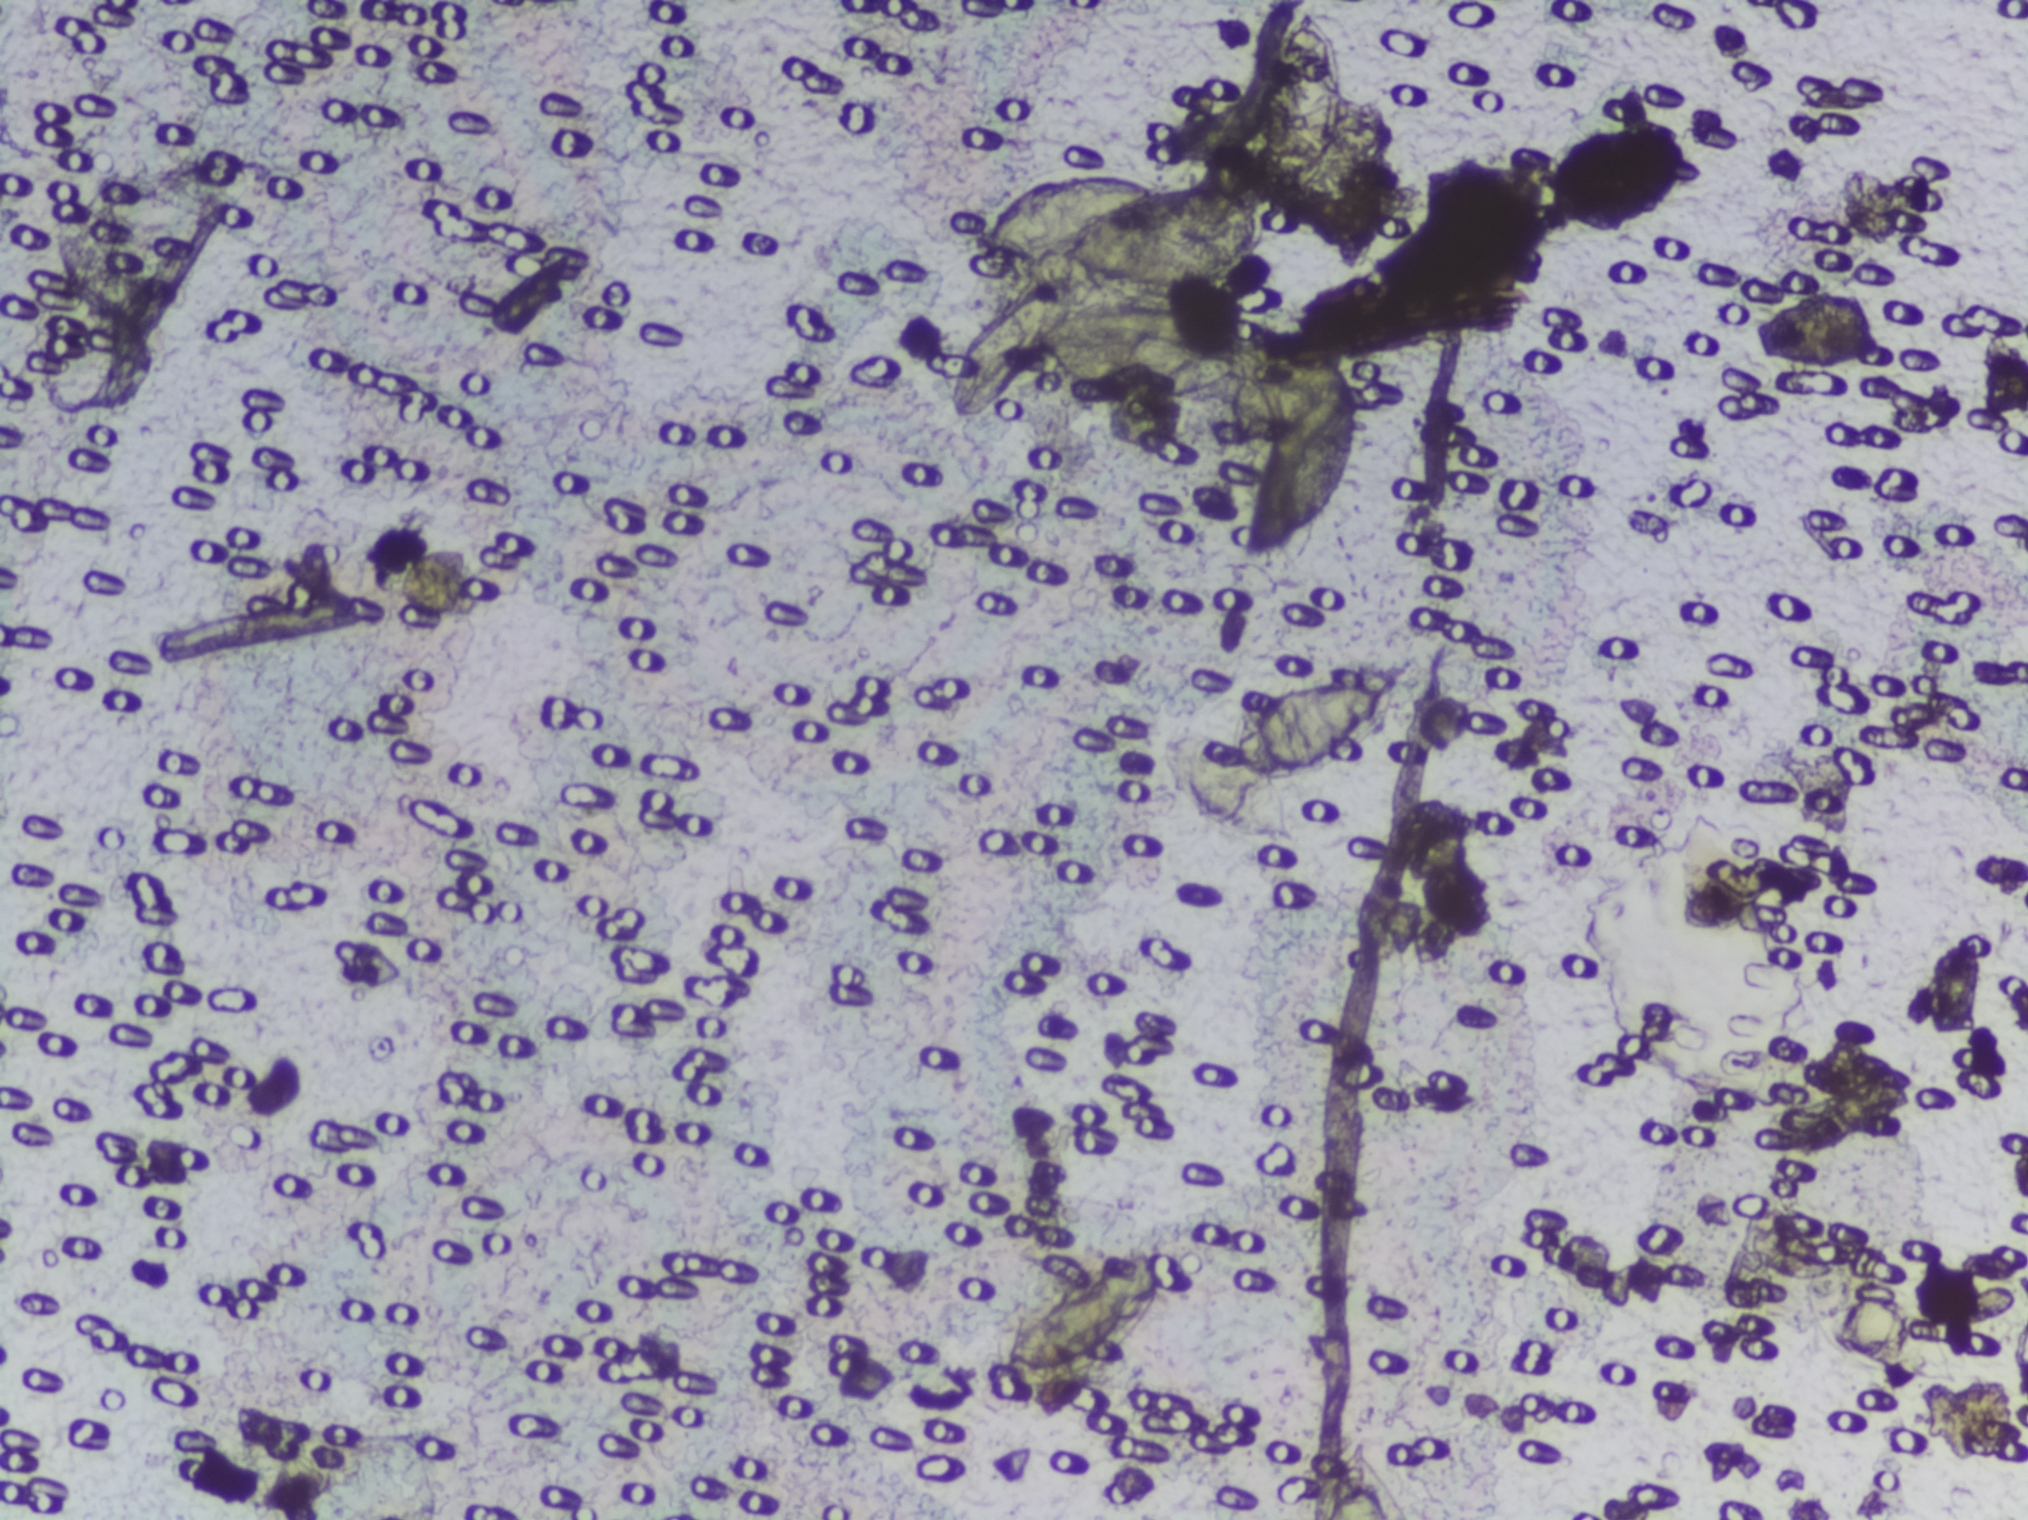
Photograph from an automated digital microscope: urine filter membrane, 4× objective.
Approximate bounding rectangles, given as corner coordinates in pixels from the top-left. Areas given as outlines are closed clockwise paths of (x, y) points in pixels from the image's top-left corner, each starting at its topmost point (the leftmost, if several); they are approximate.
The expert annotation outlines Schistosoma eggs in three areas, left to right: outline (1288, 0), (1322, 3), (1331, 11), (1349, 61), (1349, 86), (1392, 86), (1404, 101), (1404, 123), (1391, 158), (1378, 162), (1344, 211), (1321, 218), (1306, 210), (1264, 210), (1236, 244), (1239, 295), (1272, 319), (1333, 332), (1345, 346), (1342, 375), (1369, 384), (1369, 463), (1347, 500), (1294, 542), (1260, 562), (1246, 562), (1253, 493), (1276, 439), (1313, 388), (1289, 393), (1262, 433), (1253, 435), (1199, 388), (1079, 390), (1032, 369), (1001, 394), (987, 423), (954, 413), (951, 361), (962, 330), (1013, 287), (1012, 263), (986, 254), (969, 236), (969, 215), (983, 192), (1013, 169), (1137, 169), (1165, 182), (1214, 164), (1237, 131), (1266, 58), (1273, 20) (eggs clustered together; reaching the top edge of the frame); box (x1=995, y1=1238, x2=1181, y2=1397); box (x1=1226, y1=649, x2=1421, y2=798). Marked pixels, not the boxes and the outline around them: about 4.8% of the image. Eggs that touch can end up inside the same outlined area.